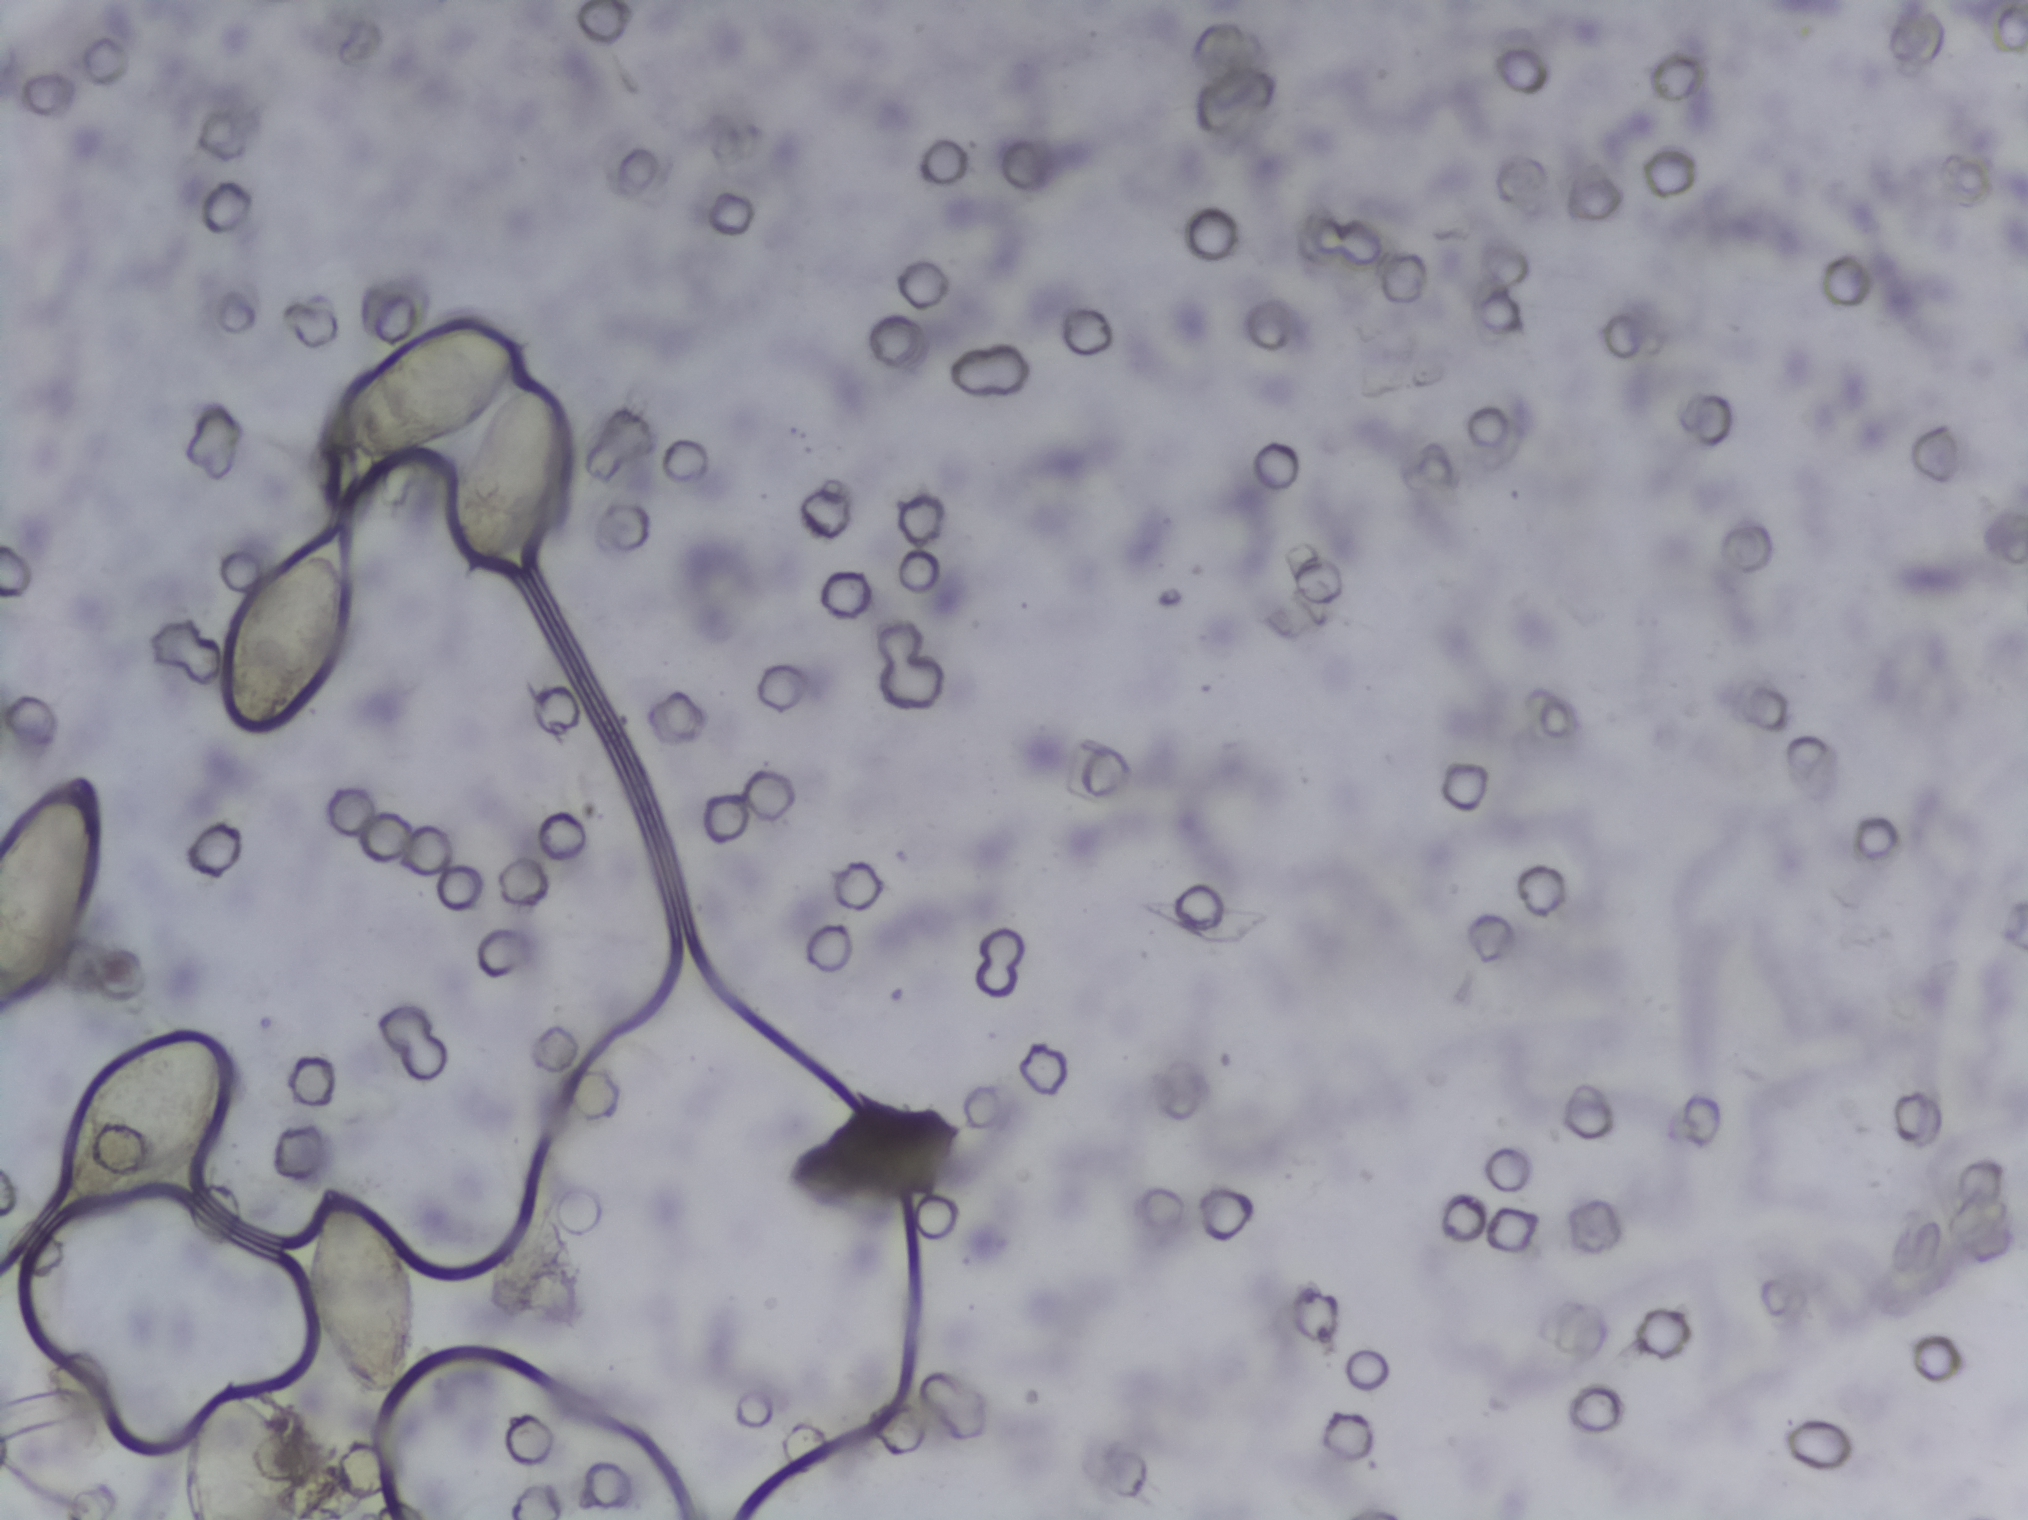
Photograph from an automated digital microscope: urine filter membrane, 4× objective.
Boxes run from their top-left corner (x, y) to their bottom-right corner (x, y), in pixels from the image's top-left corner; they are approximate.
Schistosoma egg areas, outlined: (0, 774) to (102, 1021) (reaching the left edge of the frame); (49, 1030) to (233, 1215); (177, 1376) to (305, 1519) (reaching the bottom edge of the frame); (216, 526) to (351, 737); (303, 1184) to (417, 1403); (324, 326) to (578, 587). The marked pixels themselves, not the boxes around them, cover about 4.2% of the image. An outlined area can hold more than one egg.